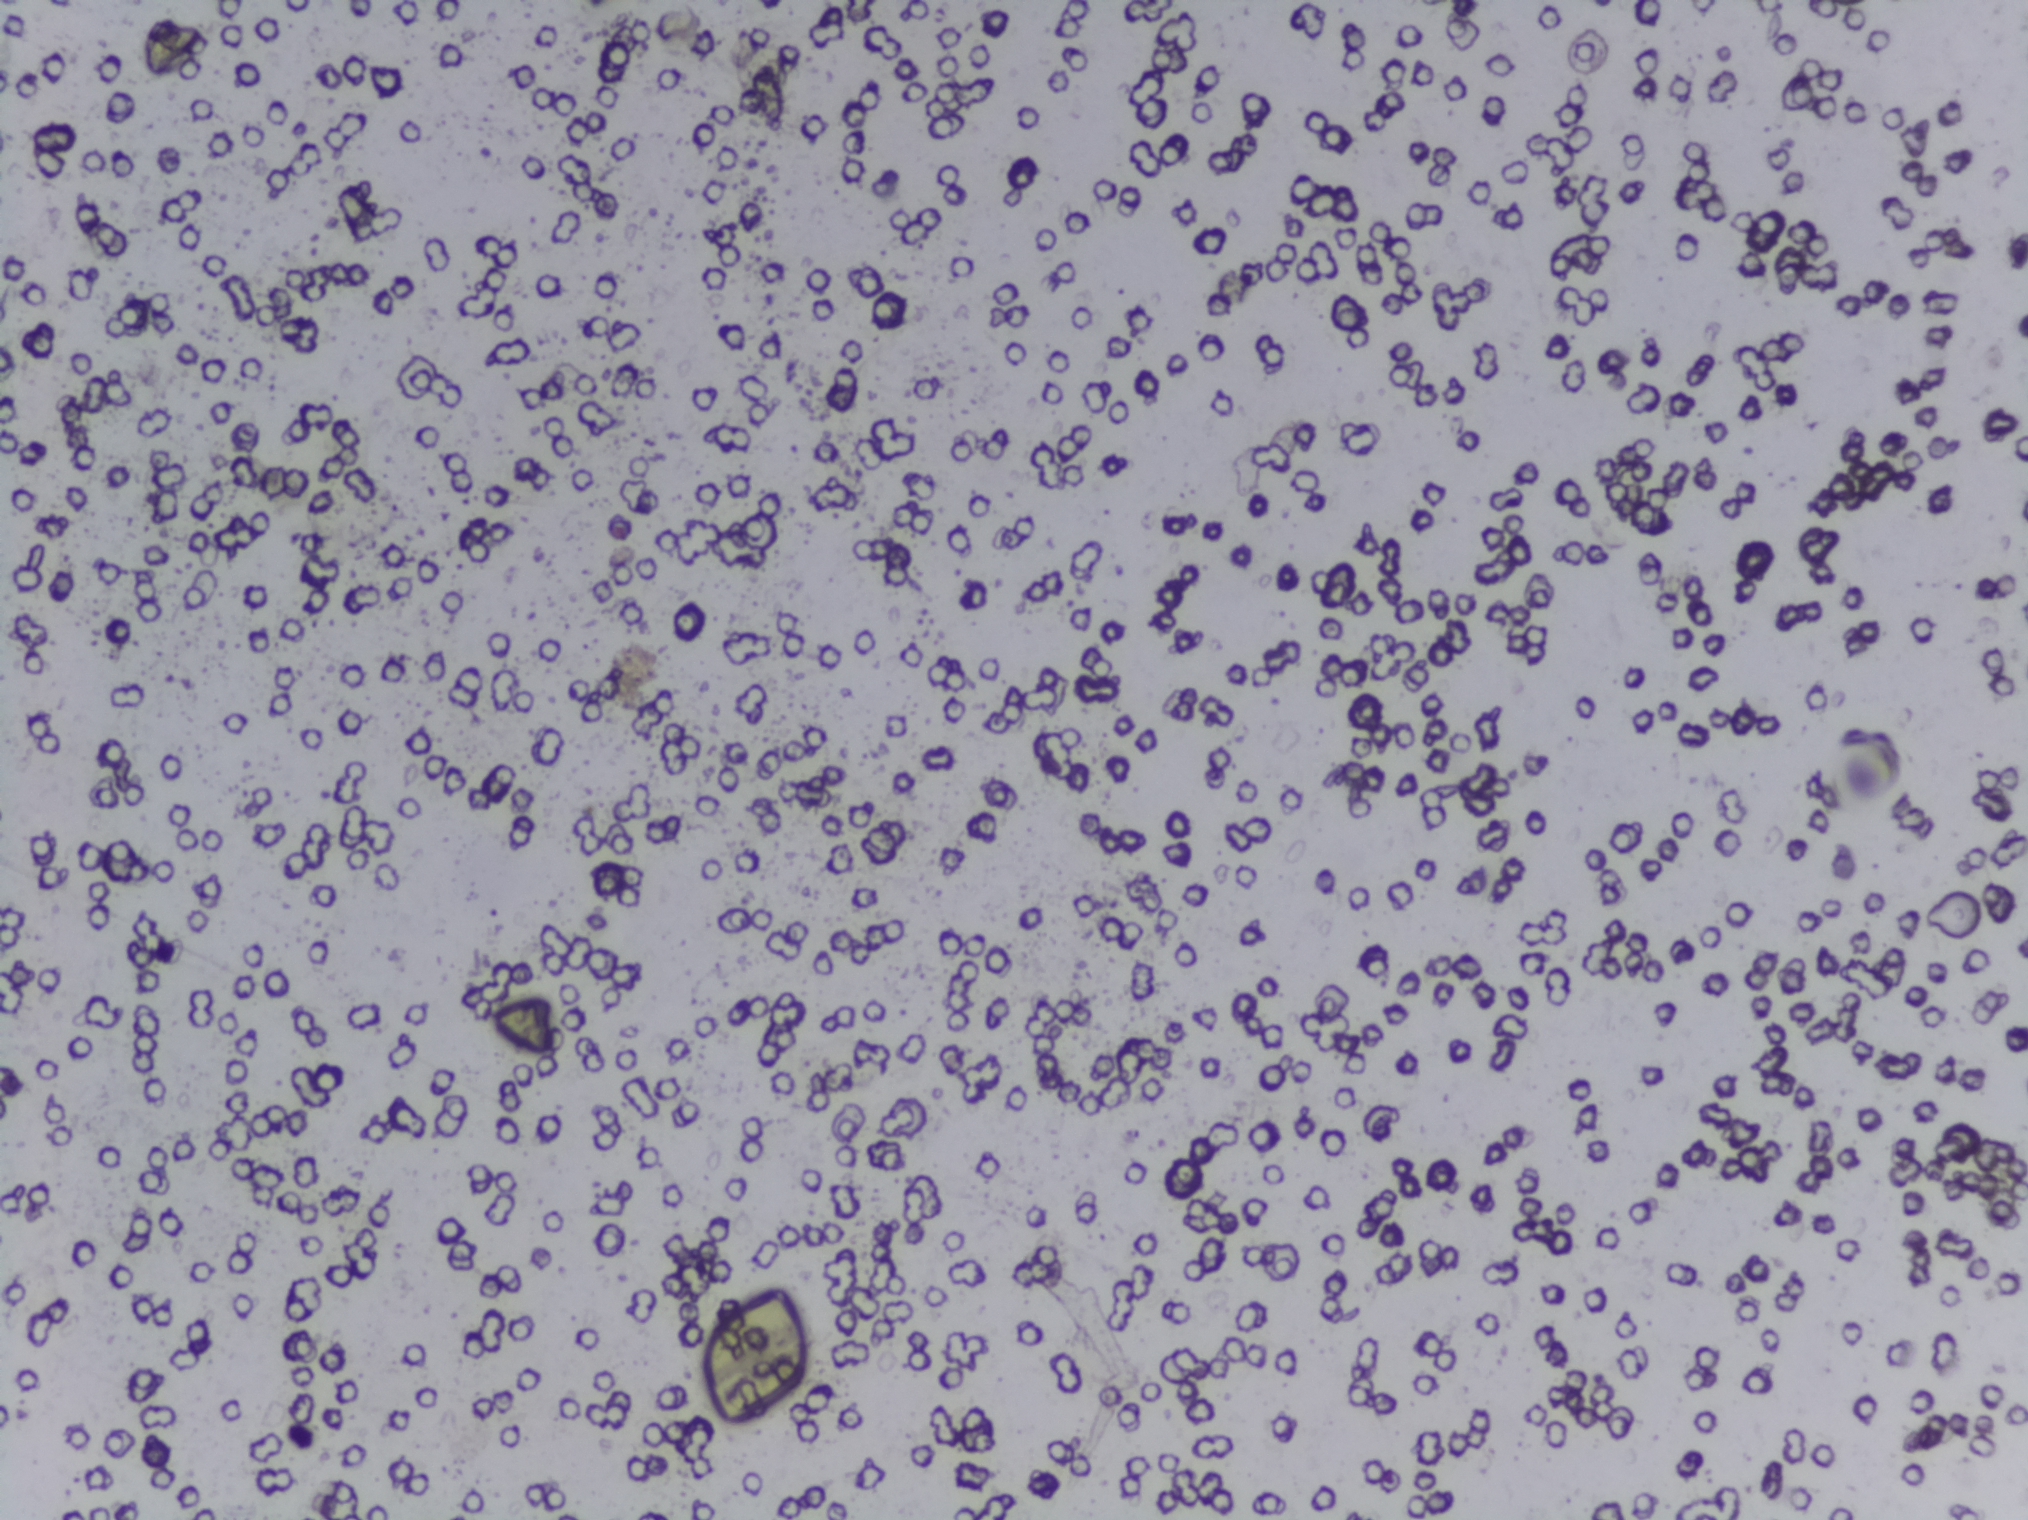
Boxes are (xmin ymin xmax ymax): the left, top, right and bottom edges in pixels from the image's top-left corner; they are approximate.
The expert annotation marks no Schistosoma egg in this field of view.
Urine filtration membrane under a 4× objective, photographed by an automated digital microscope.